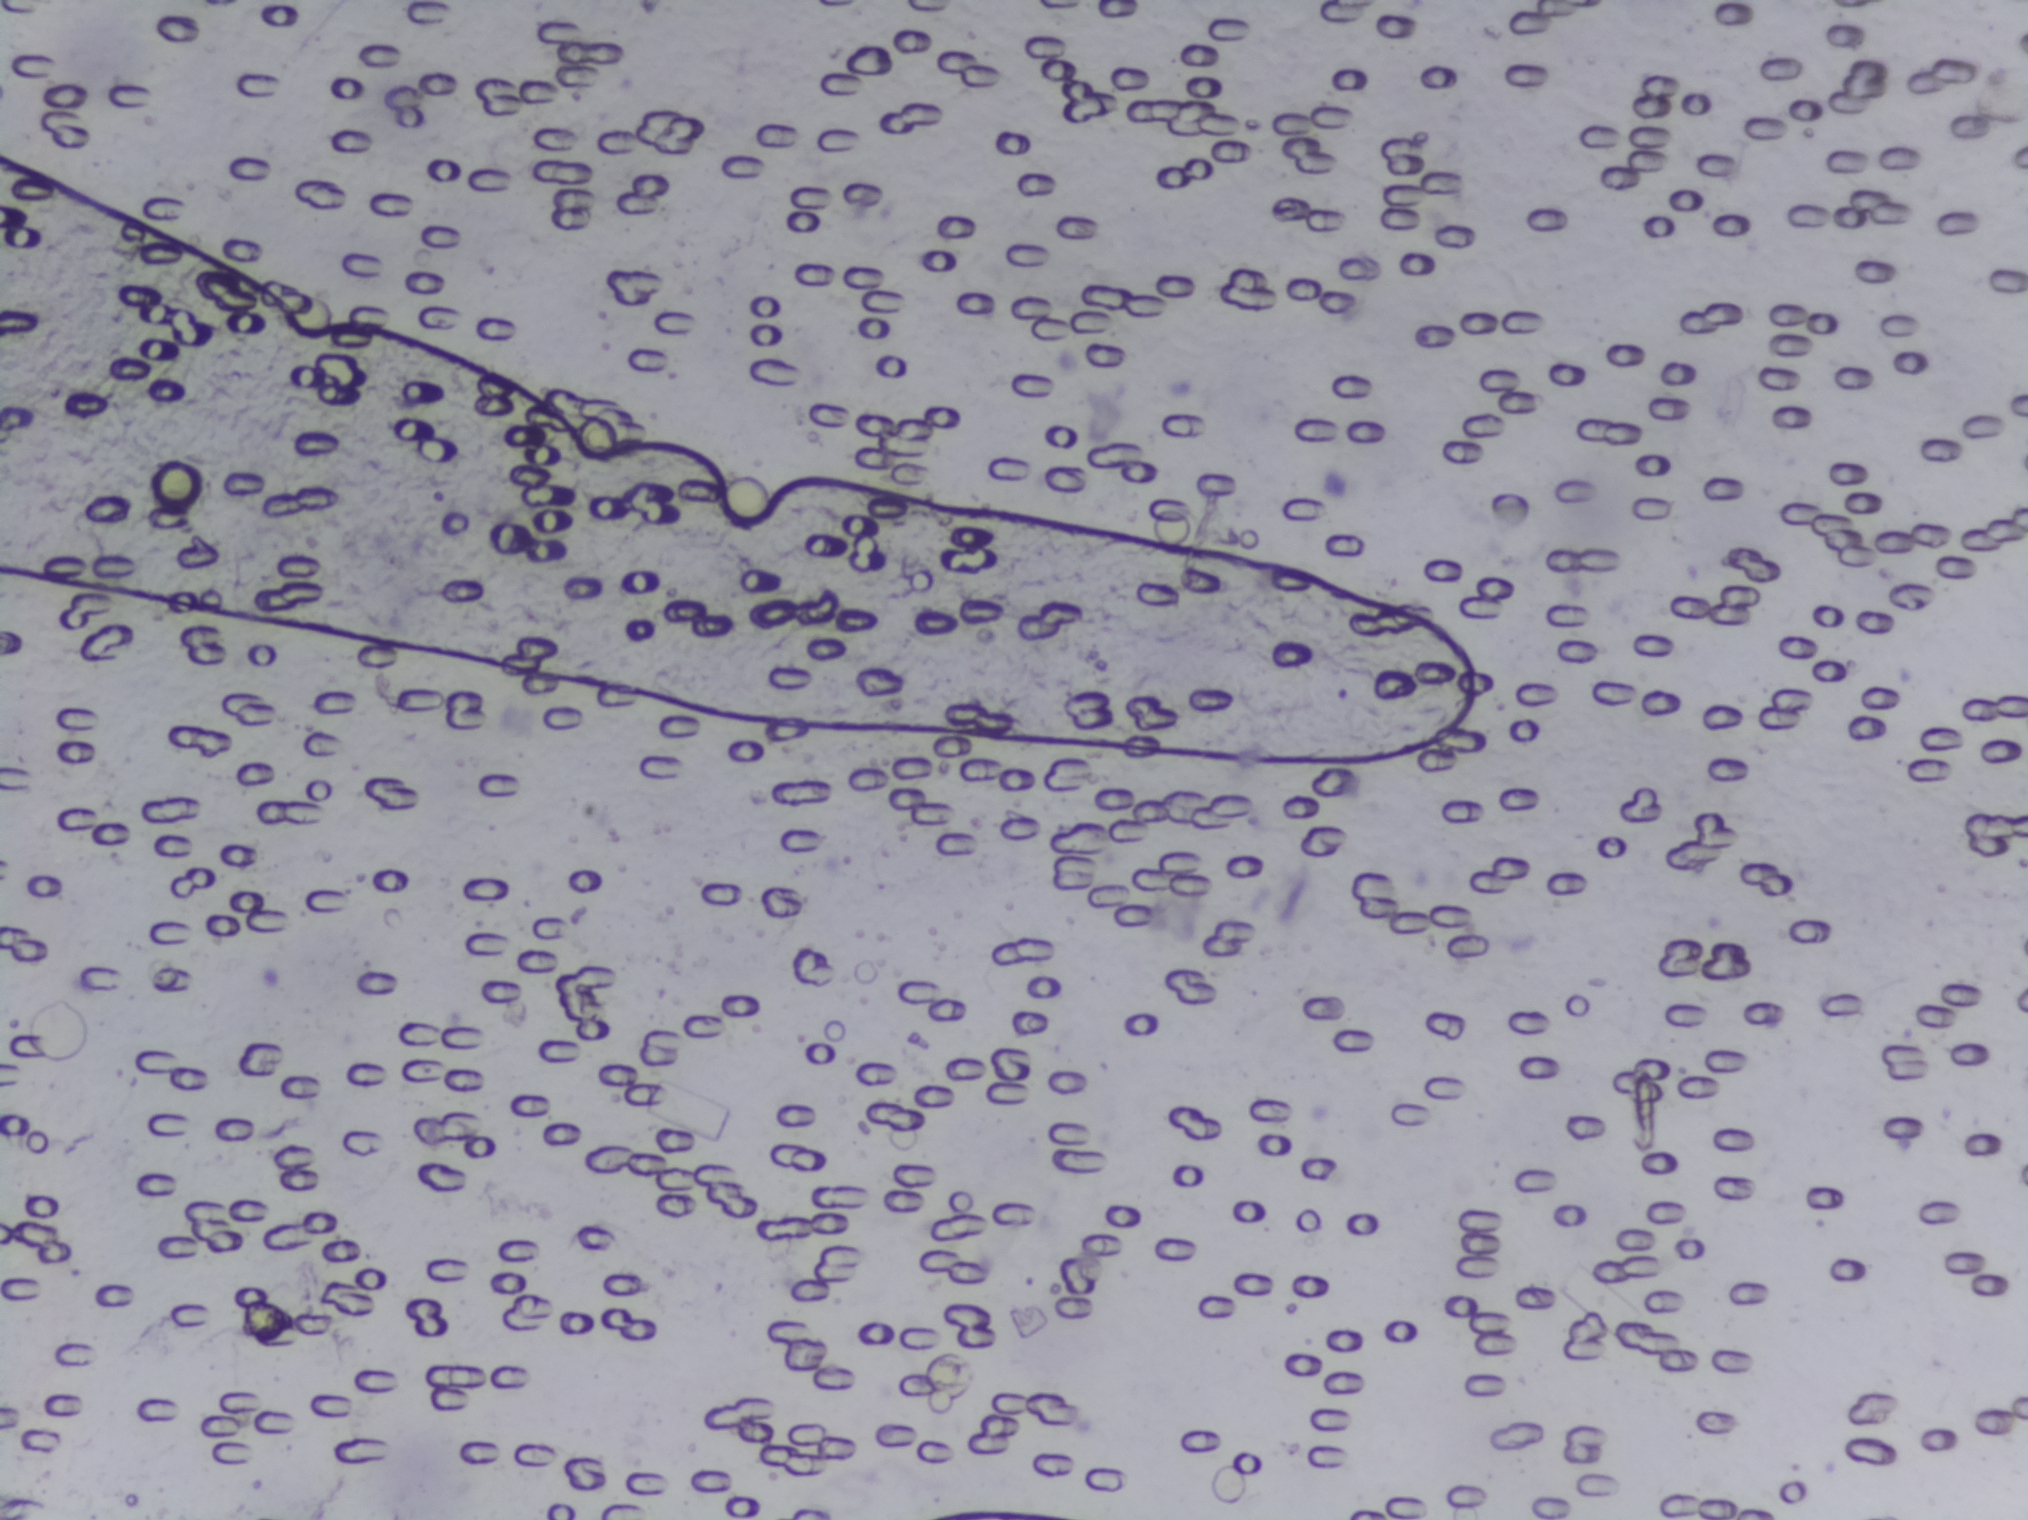
Microscope photograph (4× objective) of a membrane that a urine sample was filtered through.
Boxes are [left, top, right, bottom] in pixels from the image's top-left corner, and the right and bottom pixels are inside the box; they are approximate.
No Schistosoma egg is outlined in this image's expert annotation.